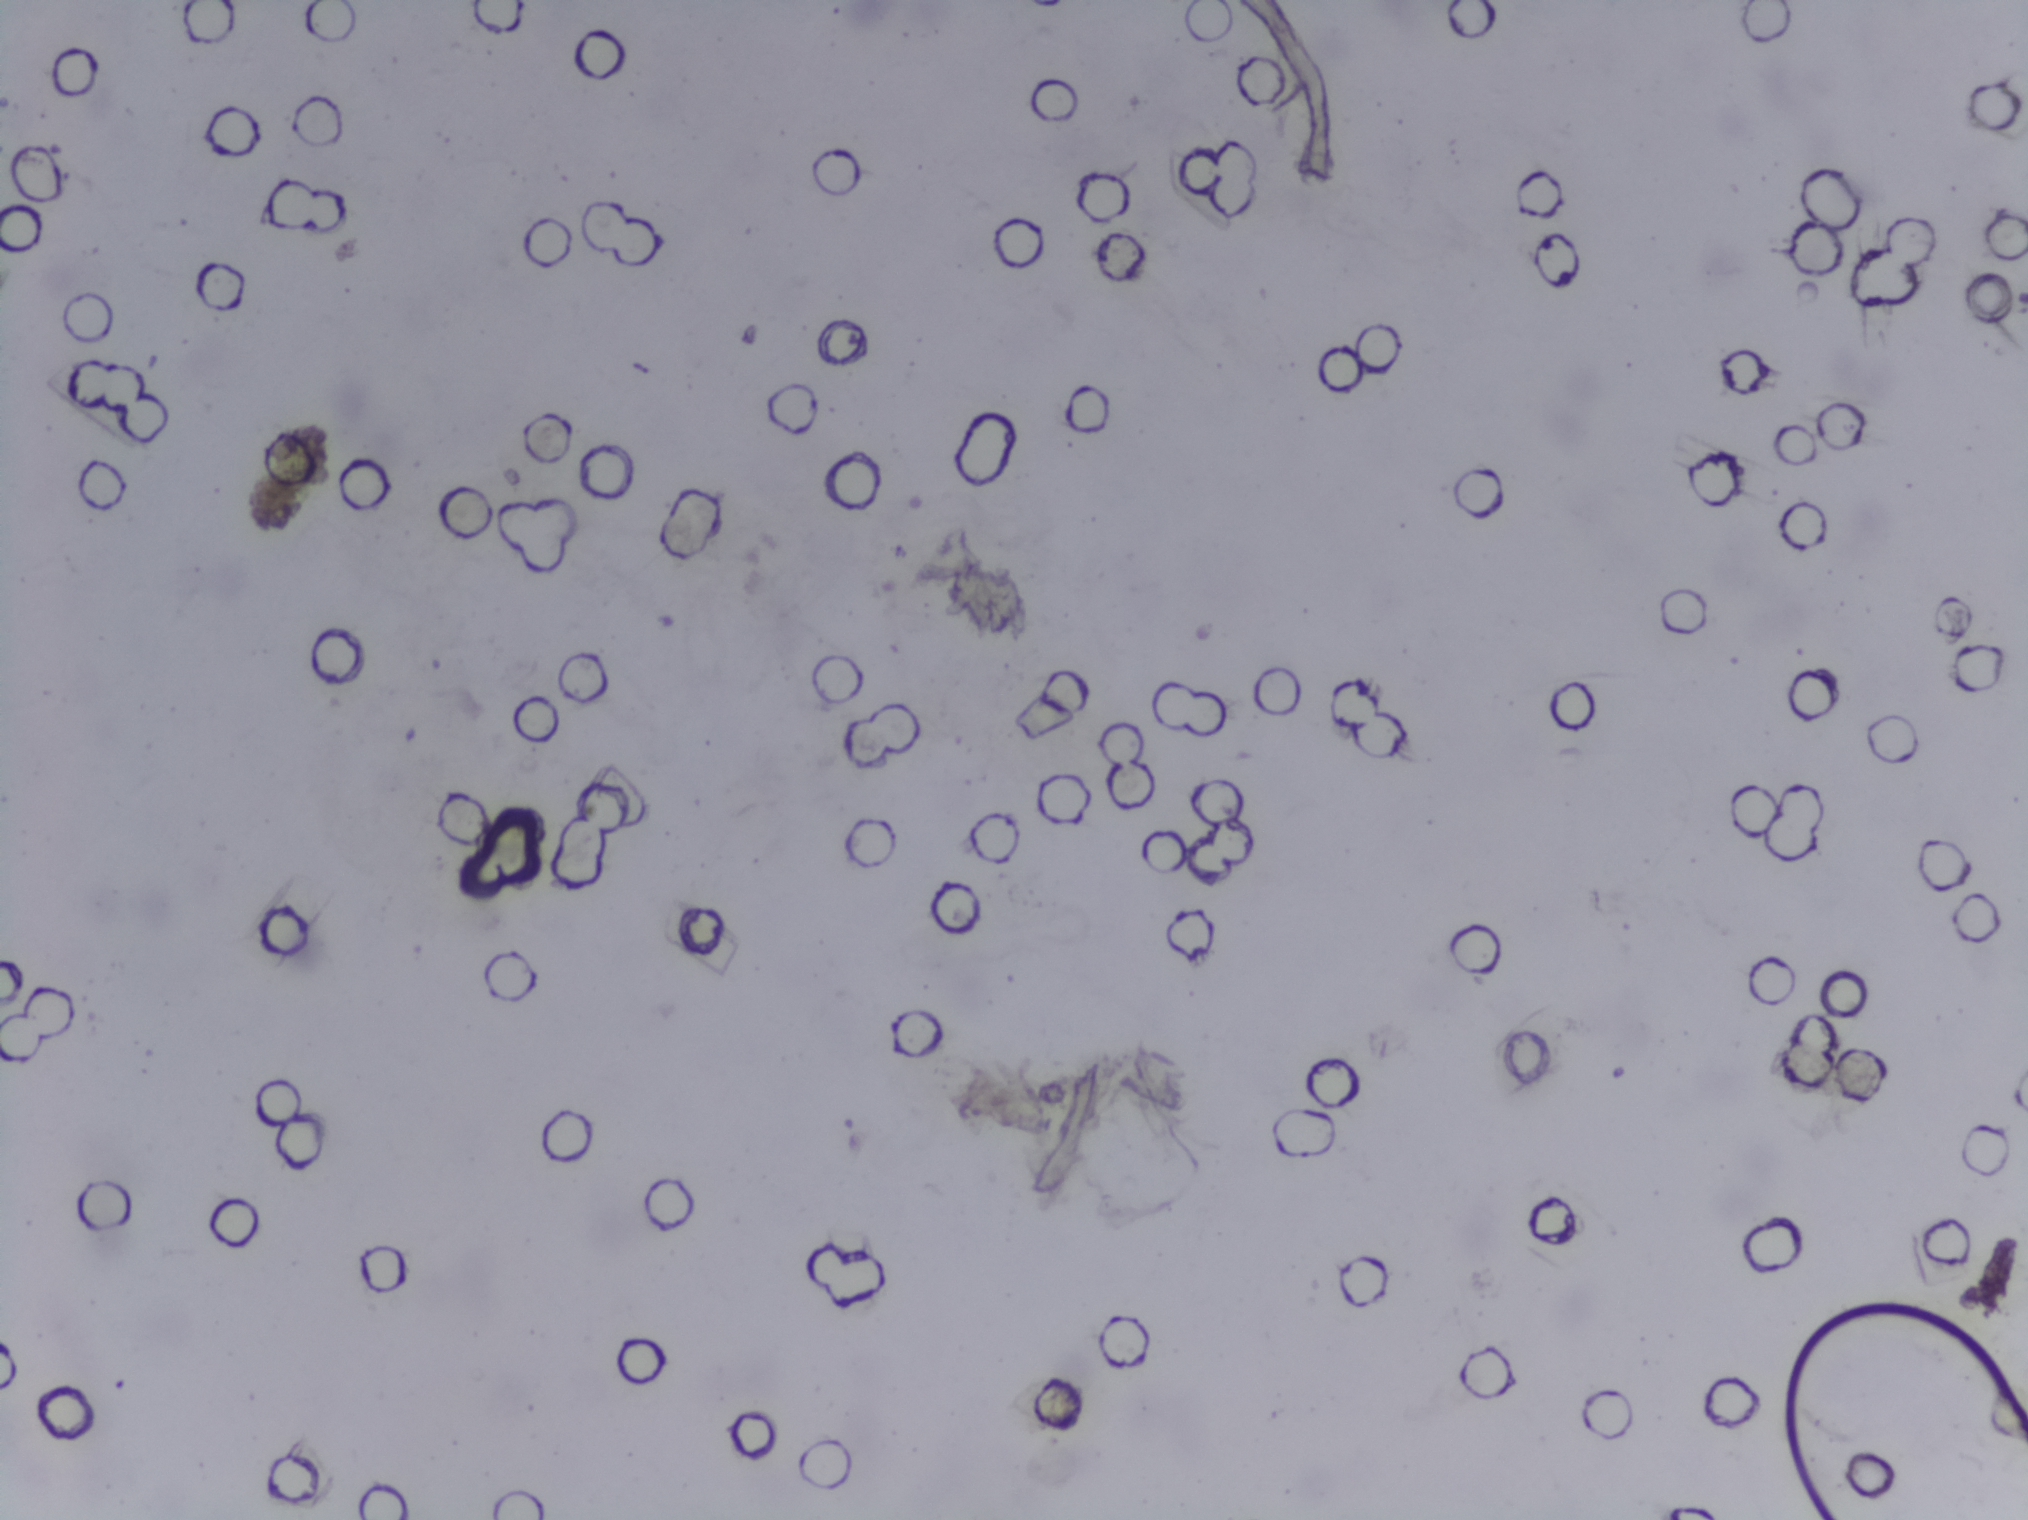
Microscope photograph (4× objective) of a membrane that a urine sample was filtered through. The field of view is about 1.5 mm × 1.1 mm.
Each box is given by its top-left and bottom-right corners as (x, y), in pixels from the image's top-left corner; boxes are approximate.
No area of this image was outlined as a Schistosoma egg.